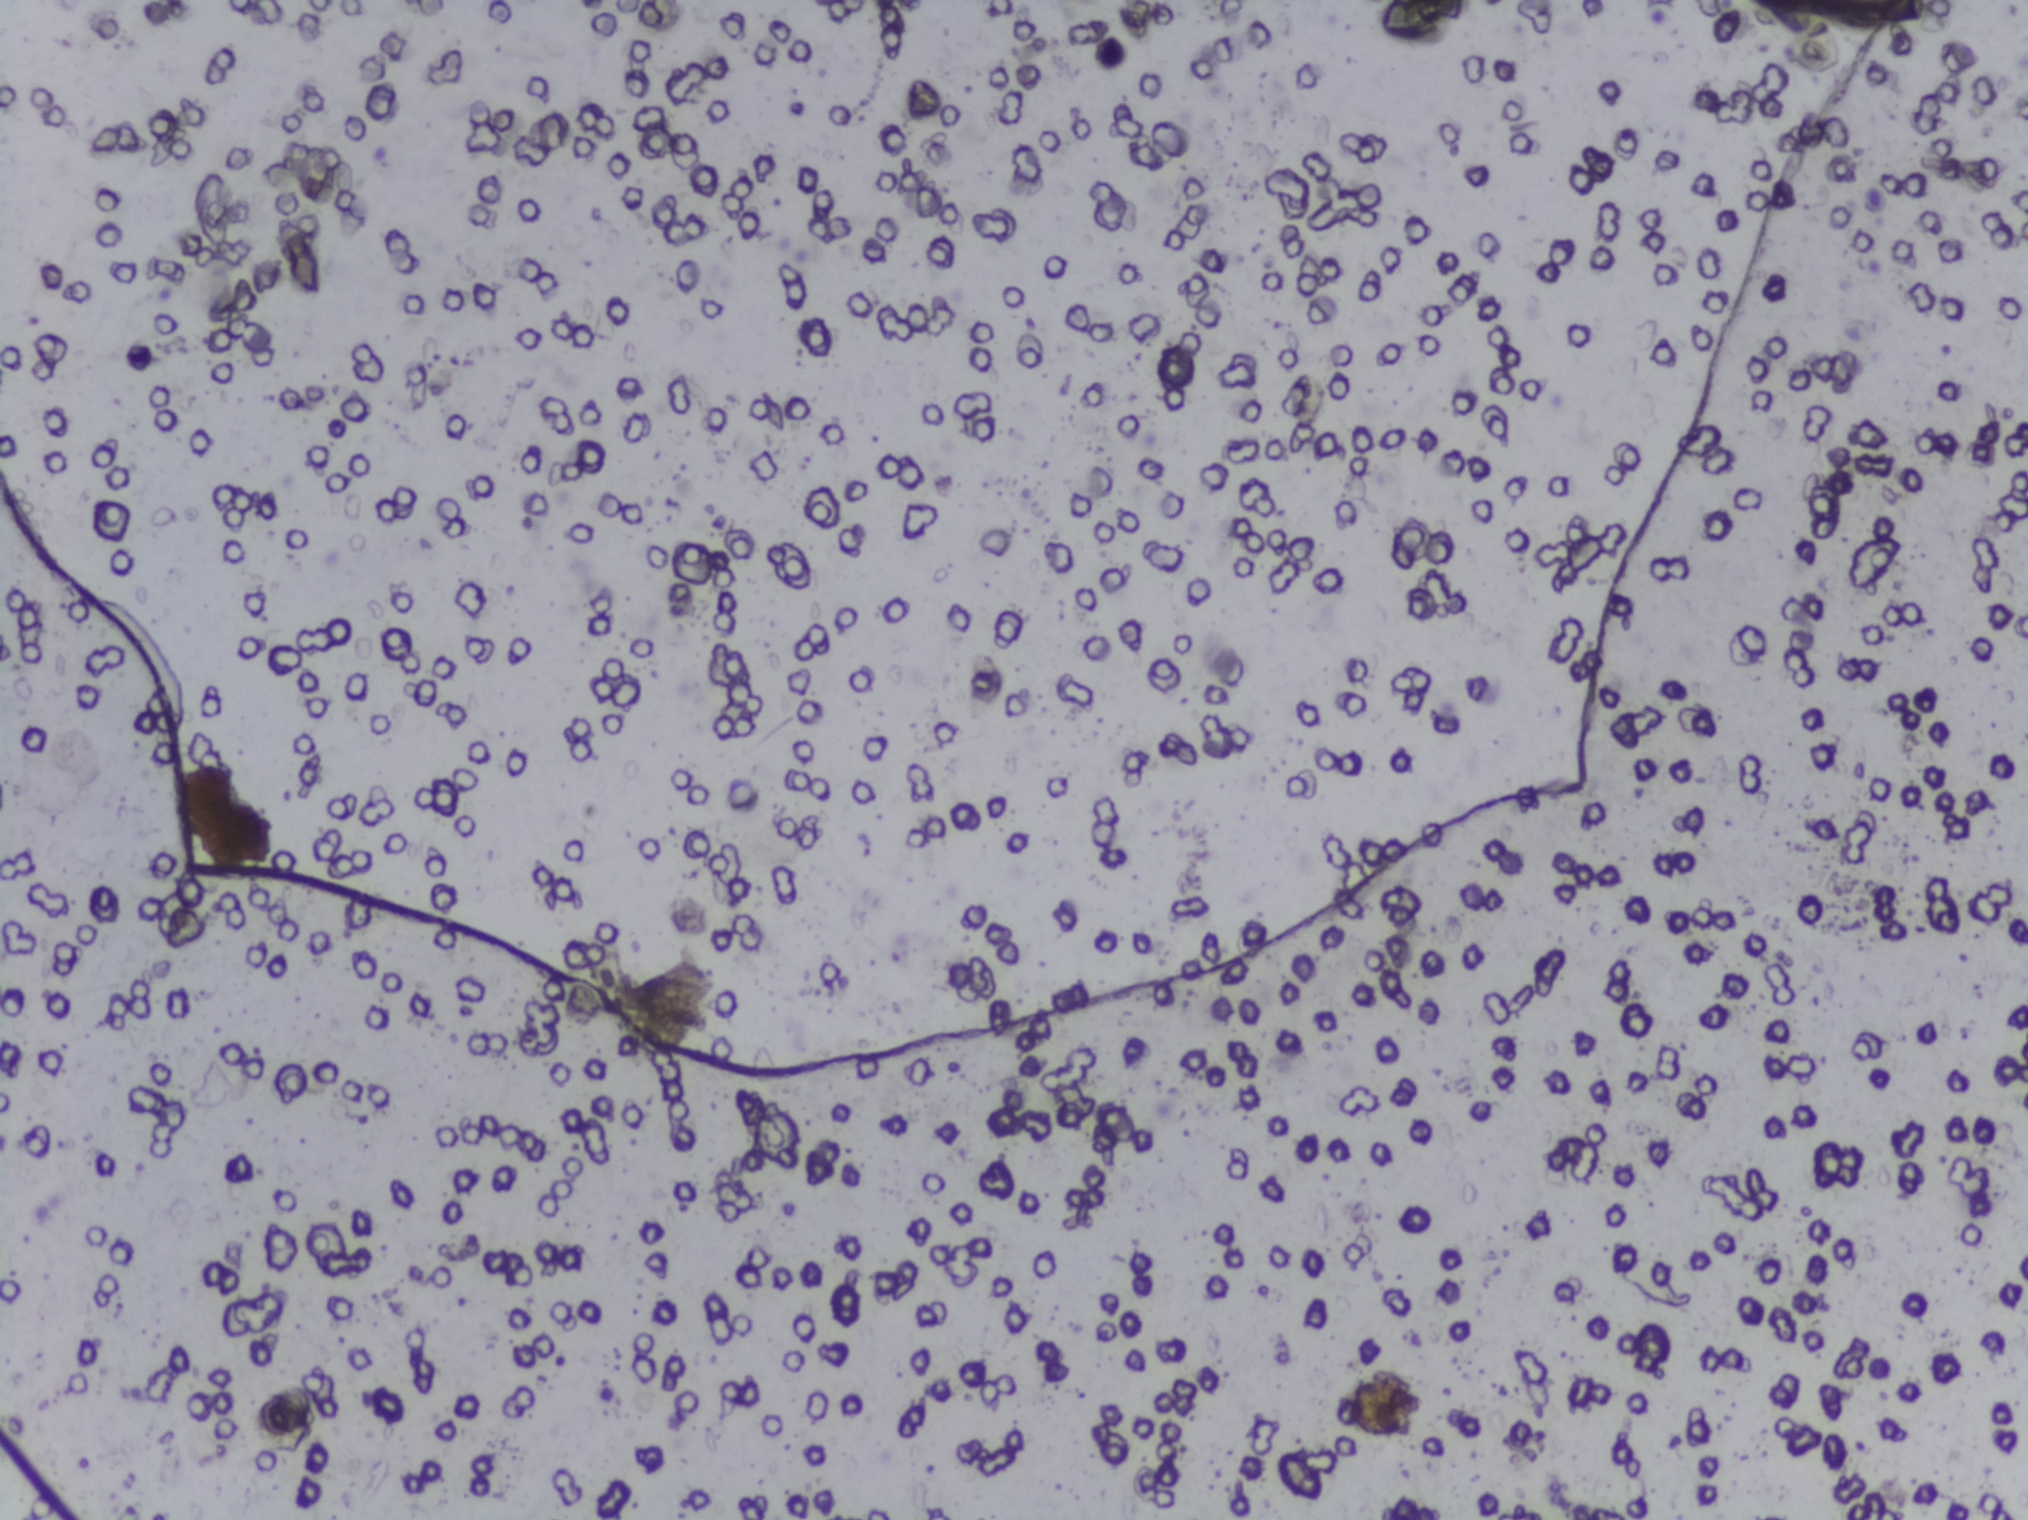
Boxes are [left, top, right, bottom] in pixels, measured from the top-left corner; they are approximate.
The expert annotation marks no Schistosoma egg in this field of view.
One field of view of a urine filter membrane, 4× objective, 2028 × 1520 pixels. The field of view is about 1.5 mm × 1.1 mm.